Microscope photograph (4× objective) of a membrane that a urine sample was filtered through.
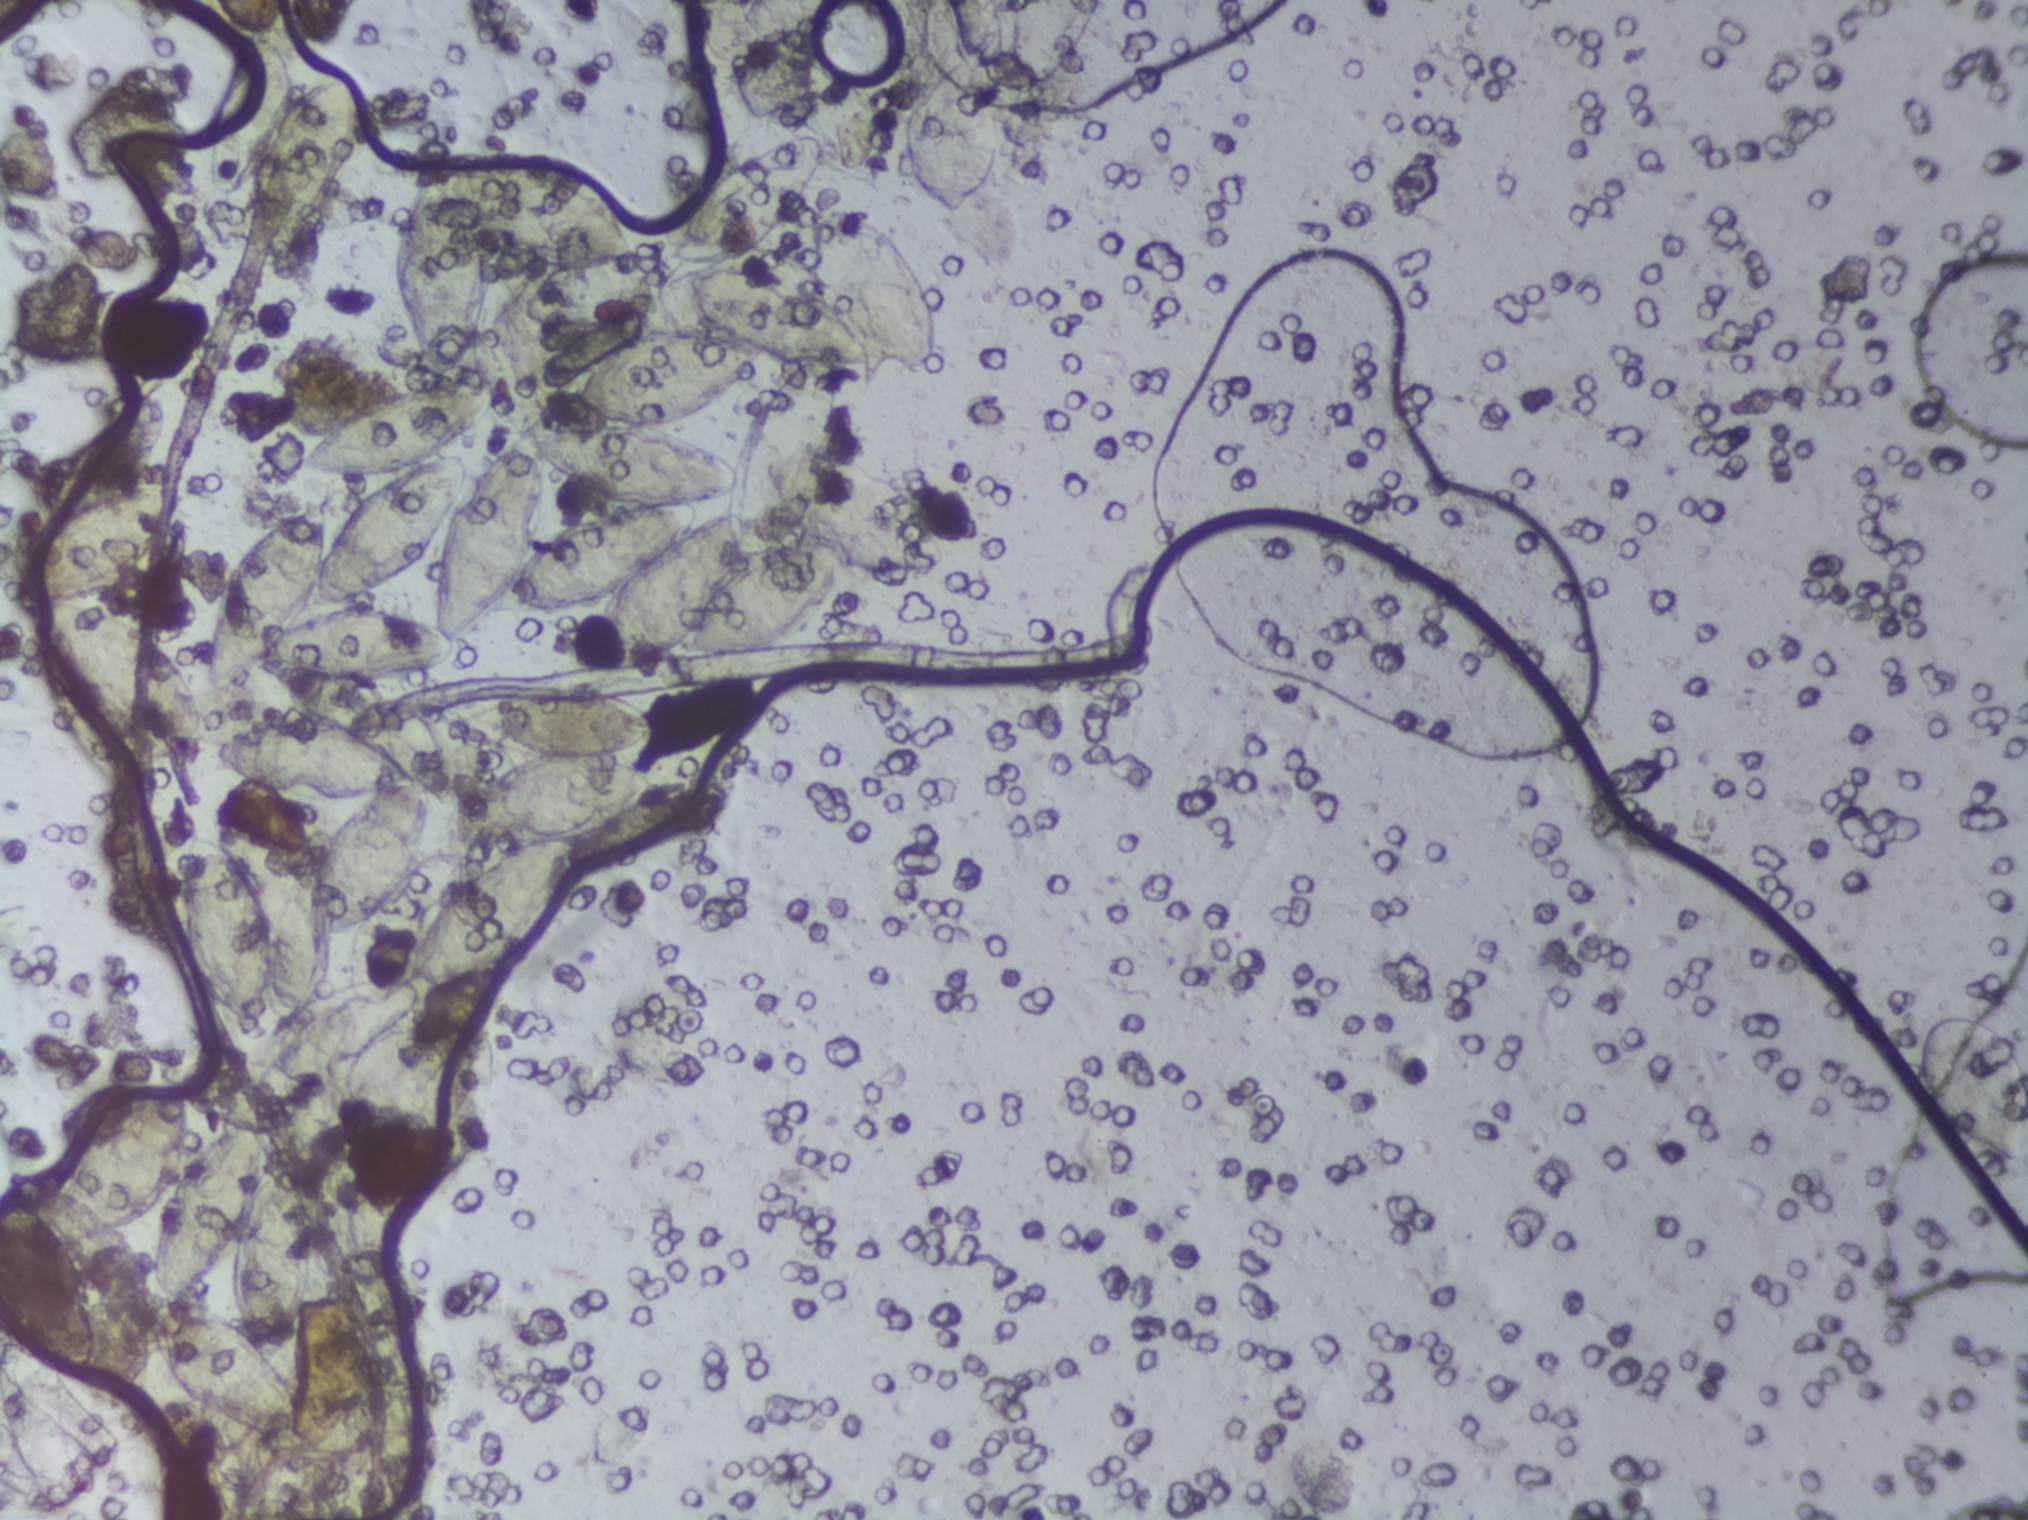
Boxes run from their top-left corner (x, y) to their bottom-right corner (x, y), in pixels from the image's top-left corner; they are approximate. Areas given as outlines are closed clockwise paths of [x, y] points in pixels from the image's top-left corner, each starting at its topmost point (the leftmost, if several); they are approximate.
The expert annotation outlines Schistosoma eggs in five areas, left to right: outline [548, 677], [610, 684], [641, 700], [659, 736], [638, 760], [664, 775], [667, 799], [653, 816], [573, 848], [562, 908], [517, 966], [482, 989], [429, 993], [454, 1010], [456, 1038], [485, 1020], [501, 1021], [505, 1031], [496, 1120], [469, 1167], [452, 1177], [429, 1177], [415, 1154], [416, 1117], [376, 1128], [361, 1115], [353, 1069], [330, 1075], [337, 1086], [337, 1132], [322, 1190], [309, 1195], [312, 1273], [305, 1319], [285, 1361], [300, 1402], [297, 1441], [274, 1446], [221, 1428], [173, 1380], [157, 1341], [147, 1366], [126, 1361], [96, 1329], [86, 1369], [70, 1373], [38, 1355], [3, 1317], [0, 1184], [15, 1175], [50, 1181], [77, 1148], [78, 1124], [87, 1114], [113, 1091], [158, 1078], [174, 1078], [190, 1106], [185, 1158], [245, 1102], [264, 1117], [263, 1153], [306, 1079], [284, 1085], [259, 1081], [246, 1061], [246, 1045], [201, 1001], [180, 954], [176, 877], [183, 834], [191, 826], [211, 833], [226, 790], [240, 775], [214, 756], [212, 739], [243, 716], [313, 711], [340, 718], [384, 736], [421, 763], [434, 779], [435, 808], [468, 780], [513, 757], [462, 741], [433, 713], [430, 700], [472, 680], [529, 685] (eggs clustered together; reaching the left edge of the frame); outline [745, 0], [834, 0], [822, 53], [844, 57], [863, 79], [888, 195], [861, 195], [821, 172], [796, 215], [739, 258], [797, 273], [797, 220], [804, 208], [821, 203], [859, 209], [899, 237], [938, 311], [941, 359], [921, 375], [881, 369], [845, 375], [846, 450], [920, 485], [946, 534], [948, 563], [942, 571], [867, 580], [836, 569], [832, 594], [815, 619], [763, 655], [722, 669], [695, 669], [681, 645], [638, 673], [601, 676], [583, 655], [597, 608], [541, 618], [503, 608], [472, 642], [472, 663], [444, 681], [351, 686], [272, 669], [239, 703], [206, 706], [209, 735], [192, 757], [148, 761], [121, 746], [69, 698], [33, 651], [30, 623], [36, 612], [18, 597], [15, 570], [51, 516], [130, 474], [174, 474], [190, 484], [194, 511], [168, 561], [99, 602], [168, 635], [203, 695], [207, 602], [222, 585], [233, 552], [309, 497], [327, 496], [333, 529], [361, 482], [292, 478], [287, 456], [293, 445], [363, 394], [426, 375], [395, 290], [409, 213], [424, 180], [465, 161], [573, 167], [620, 196], [638, 249], [667, 257], [671, 228], [710, 178], [798, 132], [791, 99], [760, 121], [751, 121], [743, 109], [742, 86], [729, 59] (eggs clustered together; reaching the top edge of the frame); box (199, 38) to (369, 276); box (901, 0) to (1005, 223) (reaching the top edge of the frame); box (1006, 0) to (1096, 87) (reaching the top edge of the frame). Eggs that touch can end up inside the same outlined area. A marked egg may occasionally be S. mansoni rather than S. haematobium.